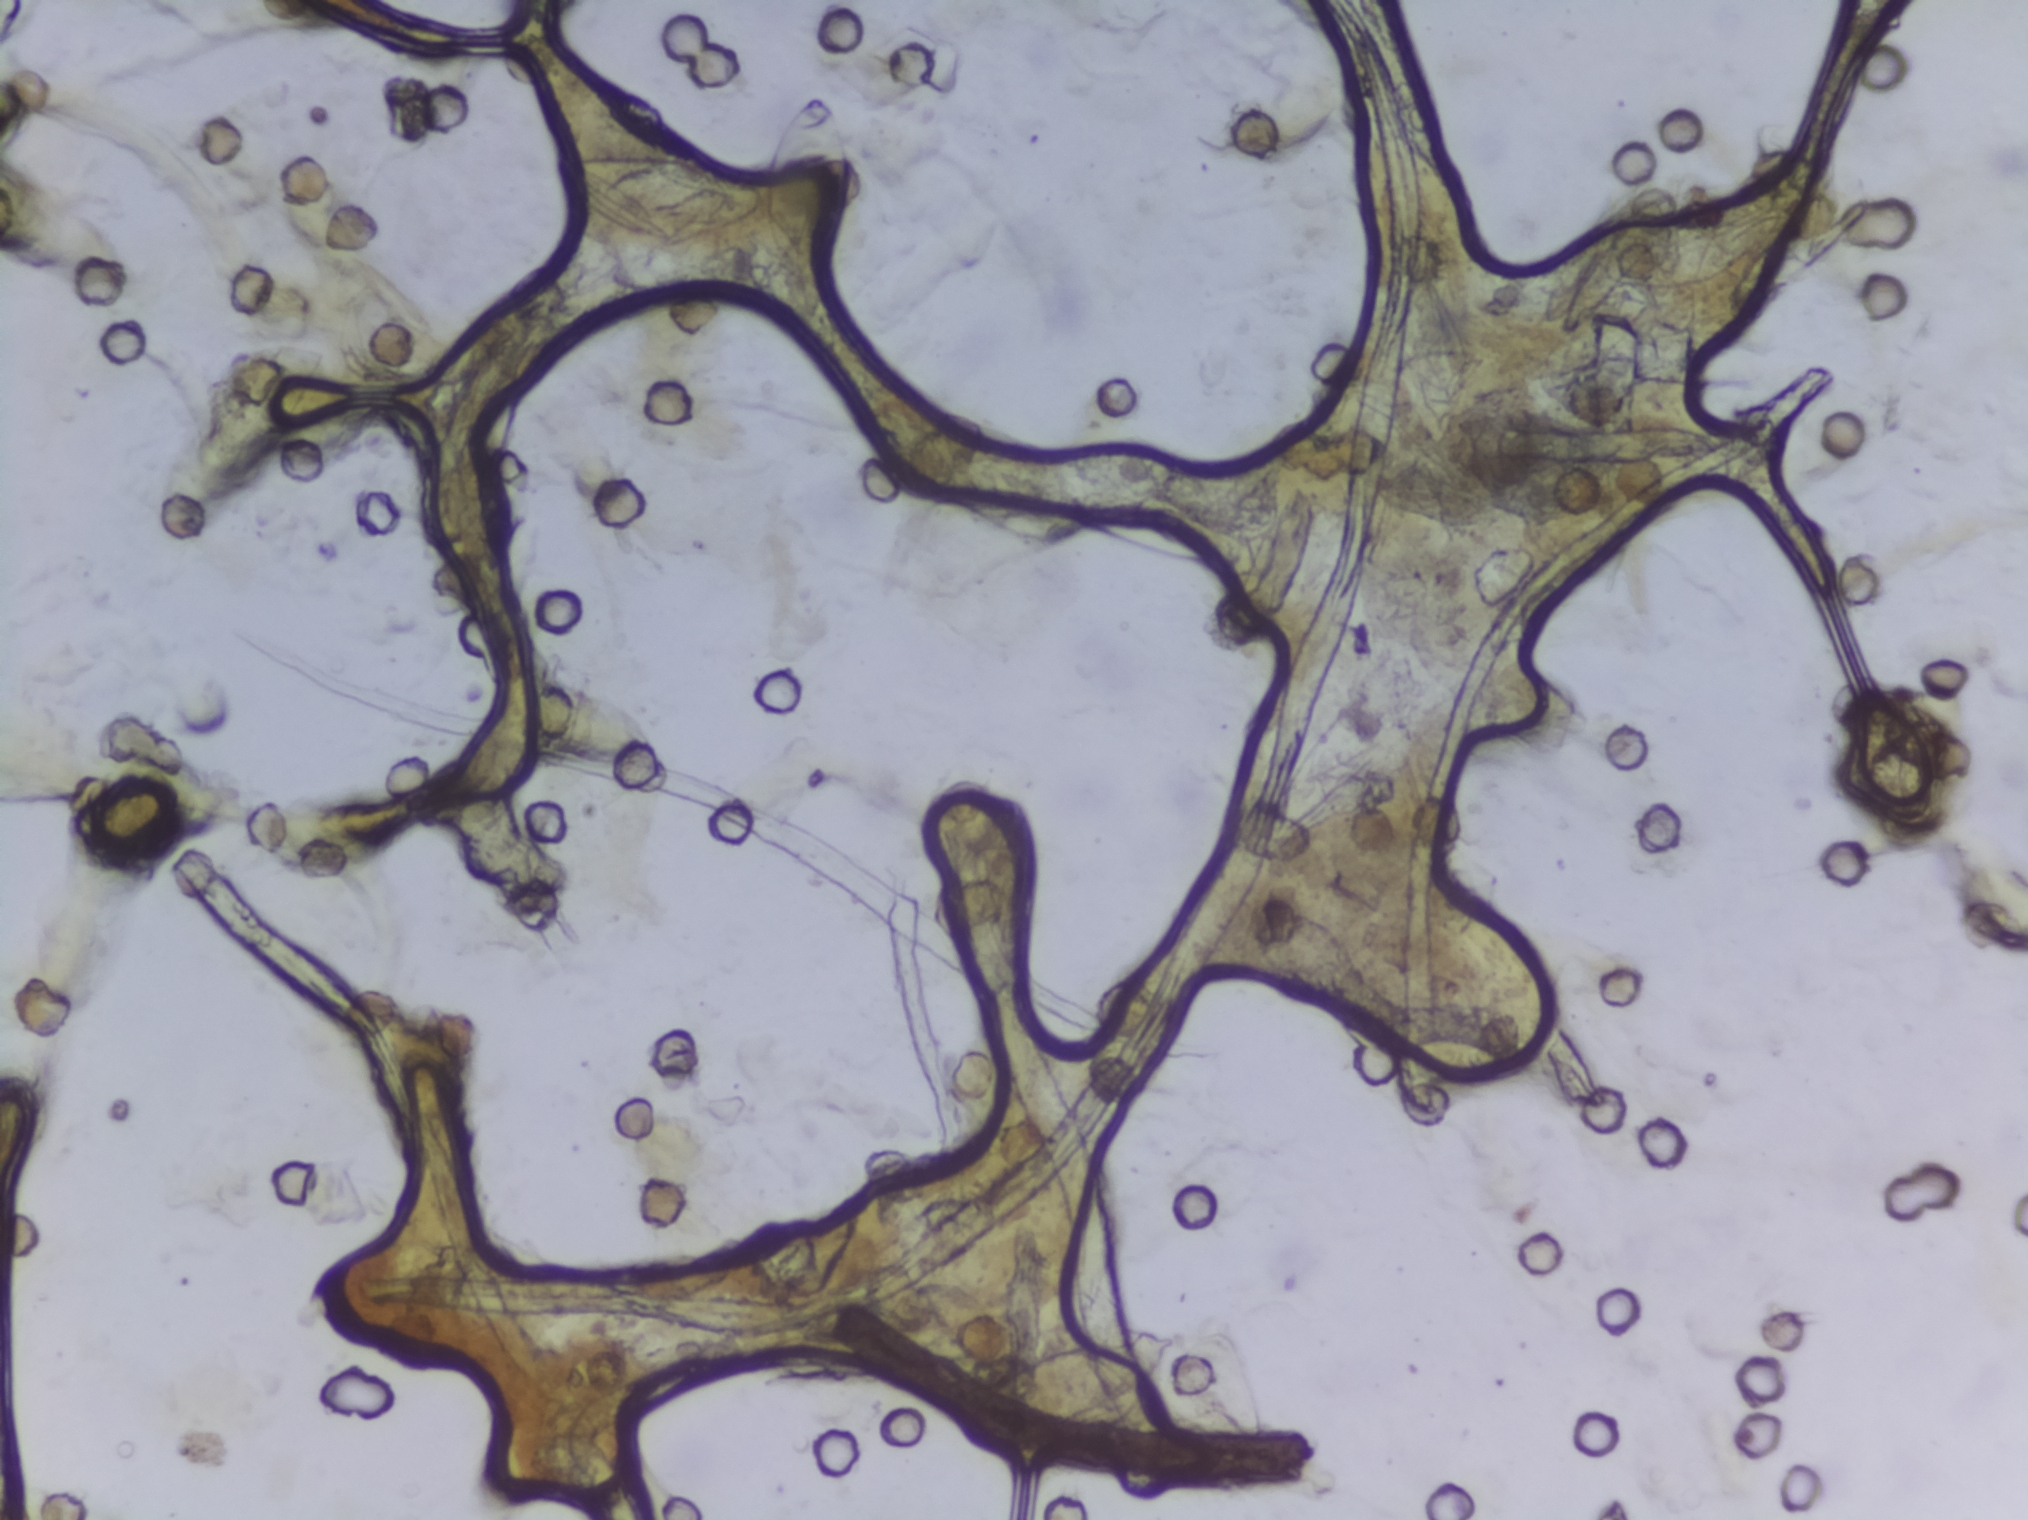
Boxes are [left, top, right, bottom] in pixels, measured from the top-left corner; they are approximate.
Findings: six areas outlined as Schistosoma eggs. Locations: [451, 834, 579, 899]; [485, 673, 662, 773]; [550, 148, 760, 243]; [761, 94, 852, 280]; [974, 1332, 1167, 1434]; [1394, 1037, 1519, 1085]. A single outlined area may contain several eggs.
Microscope photograph (4× objective) of a membrane that a urine sample was filtered through. The field of view is about 1.5 mm × 1.1 mm.